One field of view of a urine filter membrane, 4× objective, 2028 × 1520 pixels.
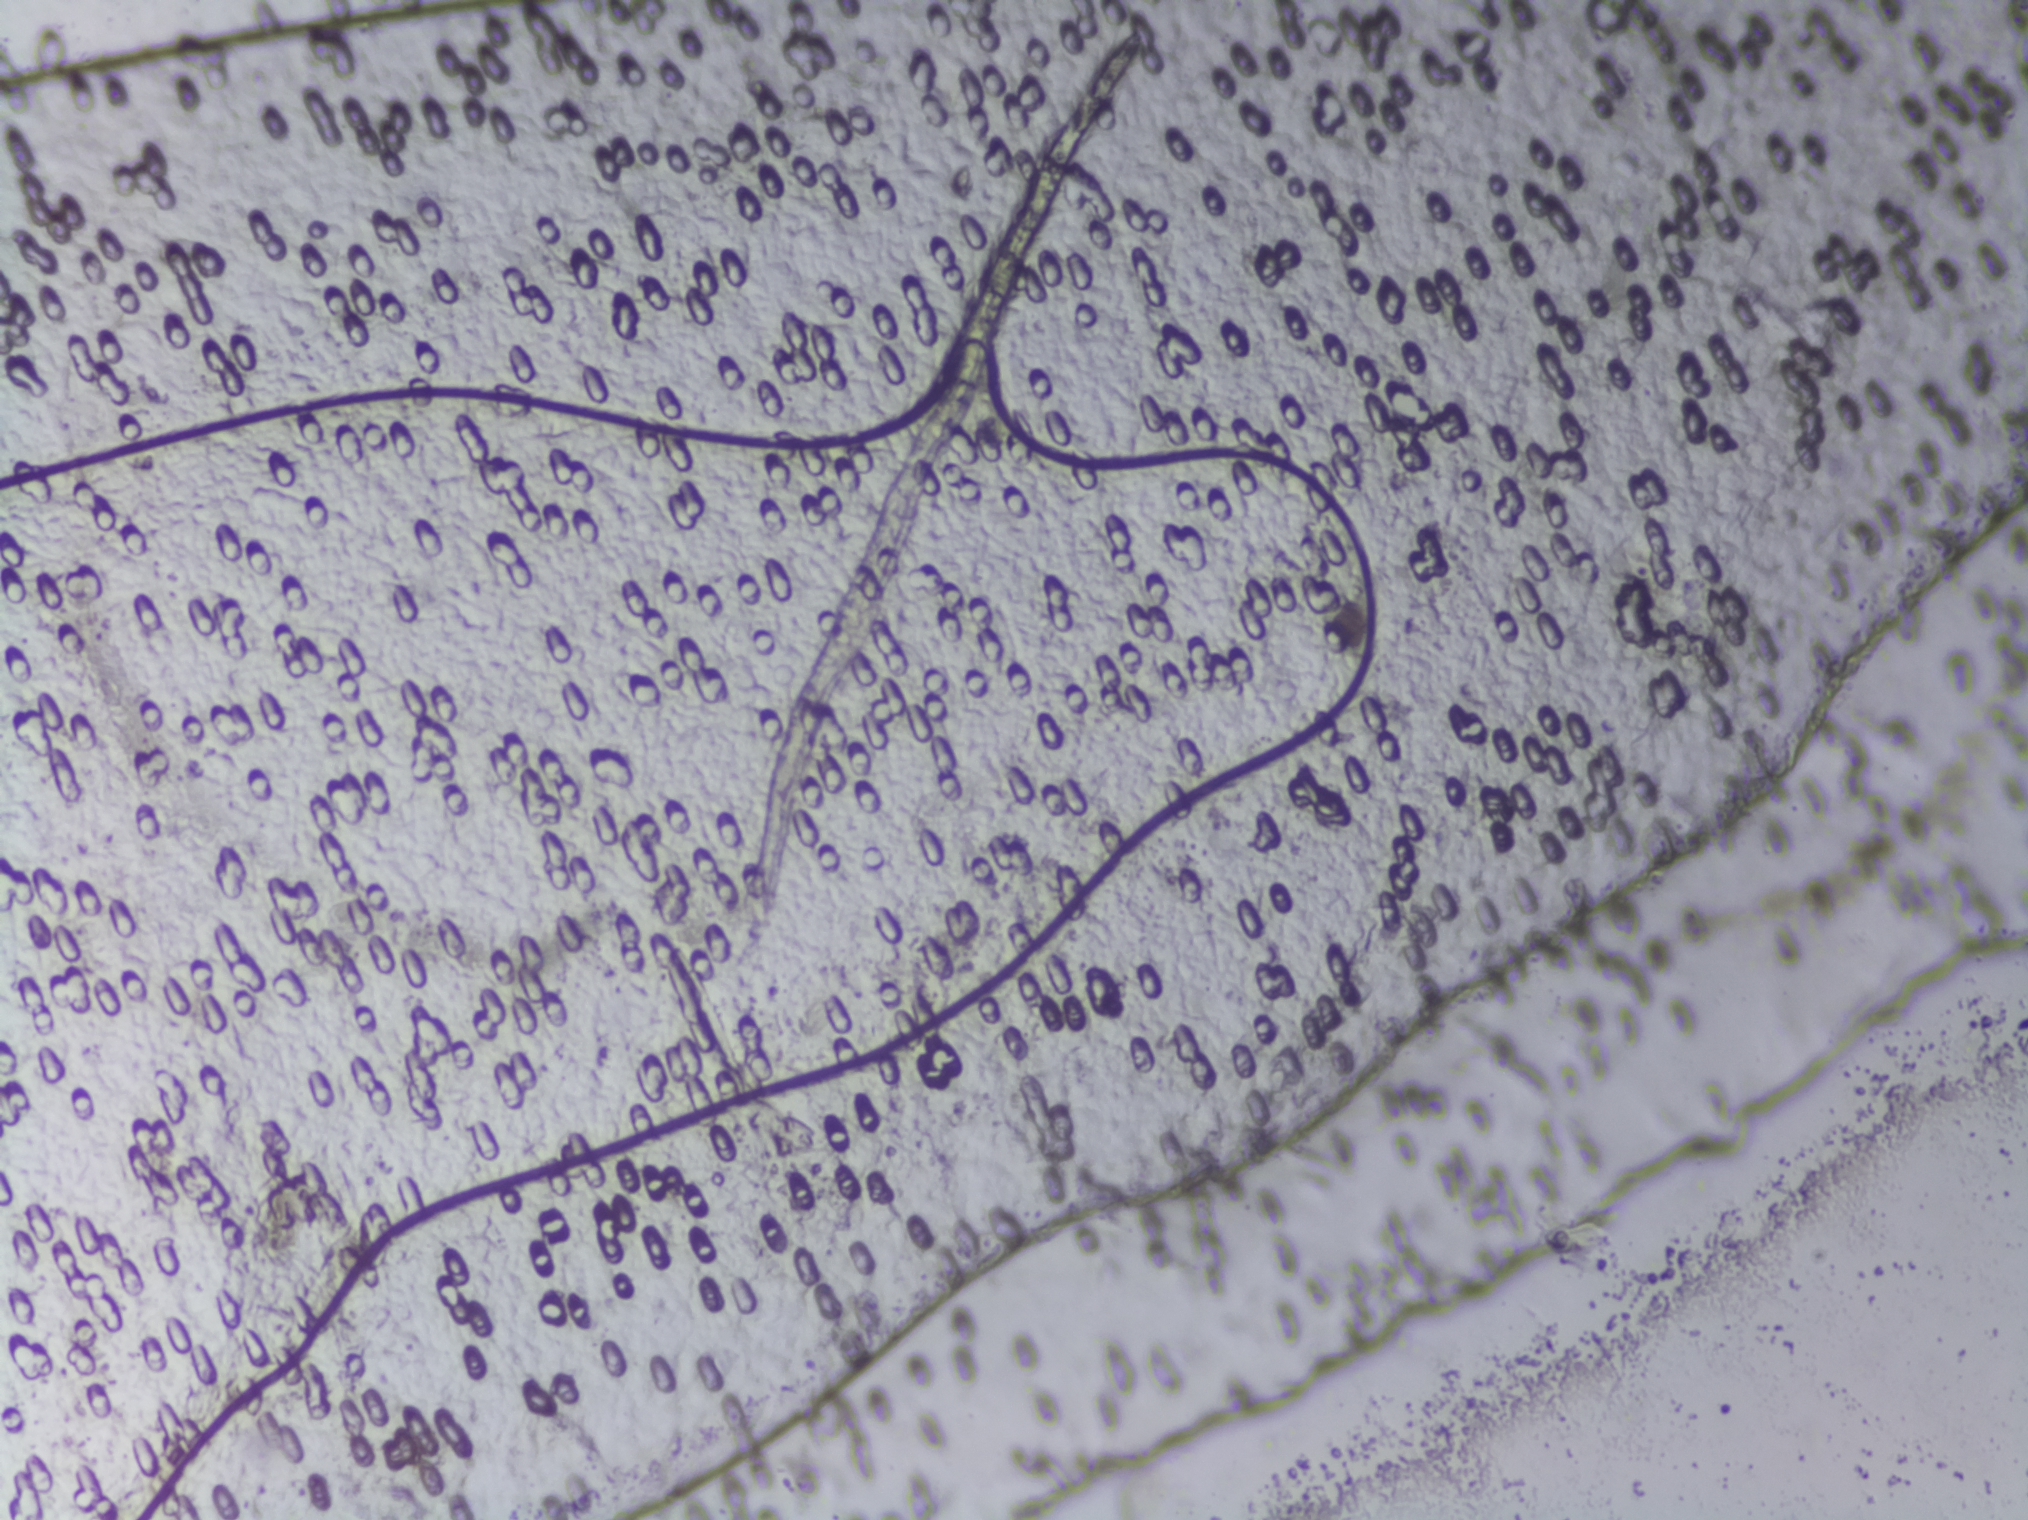
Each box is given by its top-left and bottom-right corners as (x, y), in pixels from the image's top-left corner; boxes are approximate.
No Schistosoma egg is outlined in this image's expert annotation.